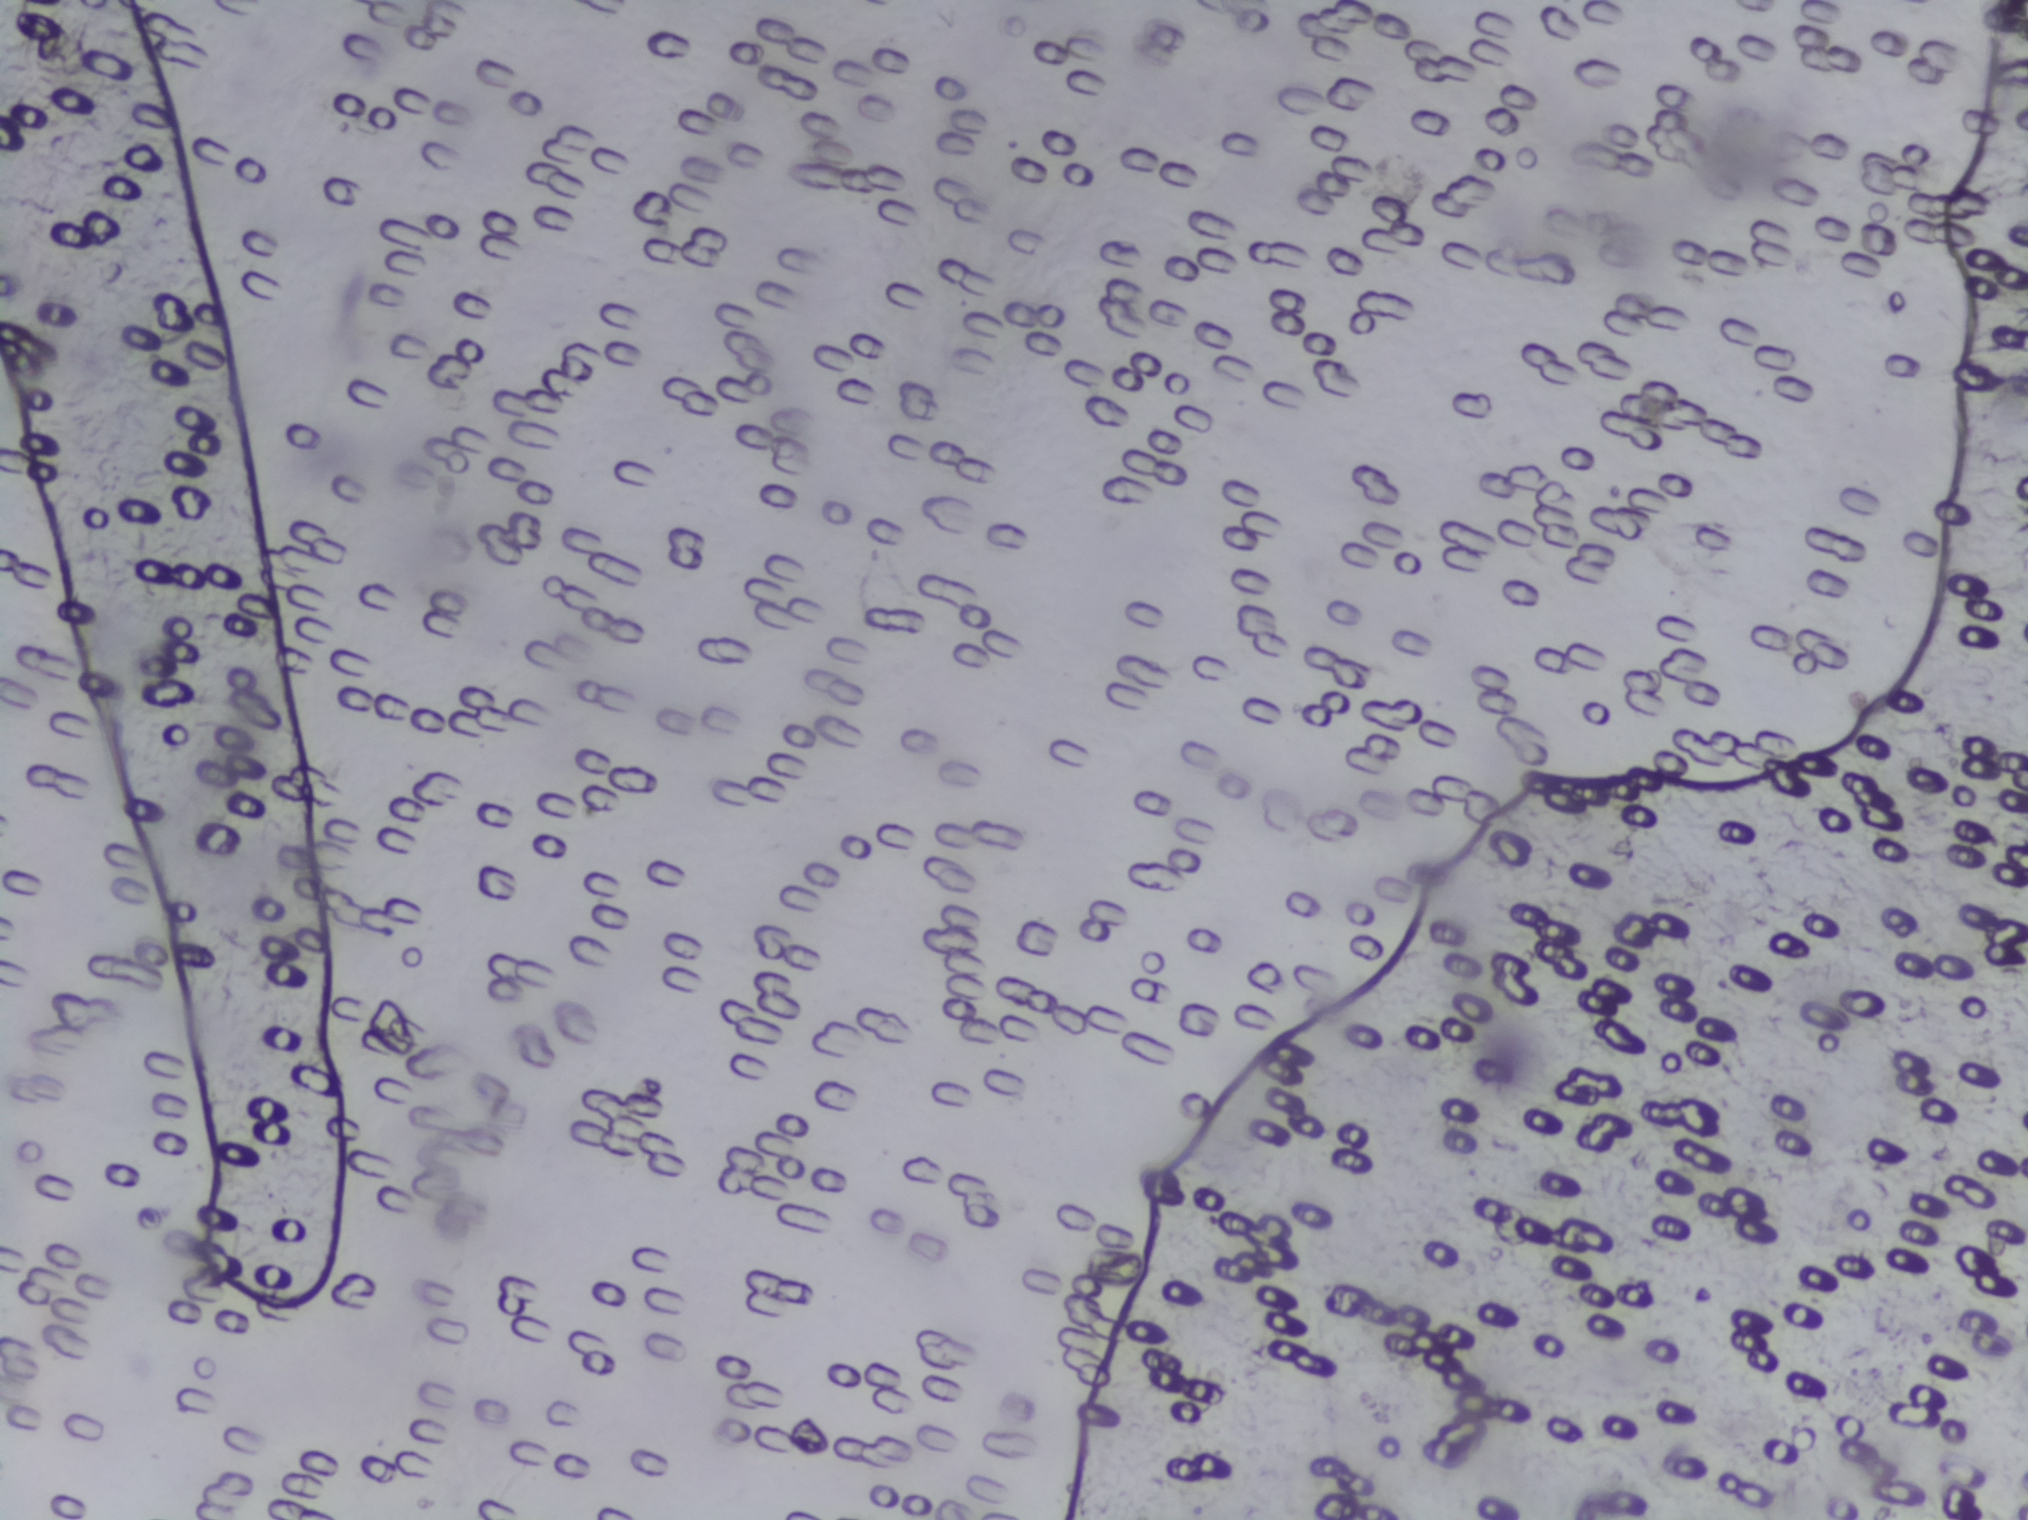
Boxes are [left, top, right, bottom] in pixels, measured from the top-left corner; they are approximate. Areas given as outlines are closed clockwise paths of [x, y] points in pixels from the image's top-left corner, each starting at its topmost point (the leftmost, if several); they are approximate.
No Schistosoma egg is outlined in this image's expert annotation.
Photomicrograph of a urine filtration membrane, 4× objective.